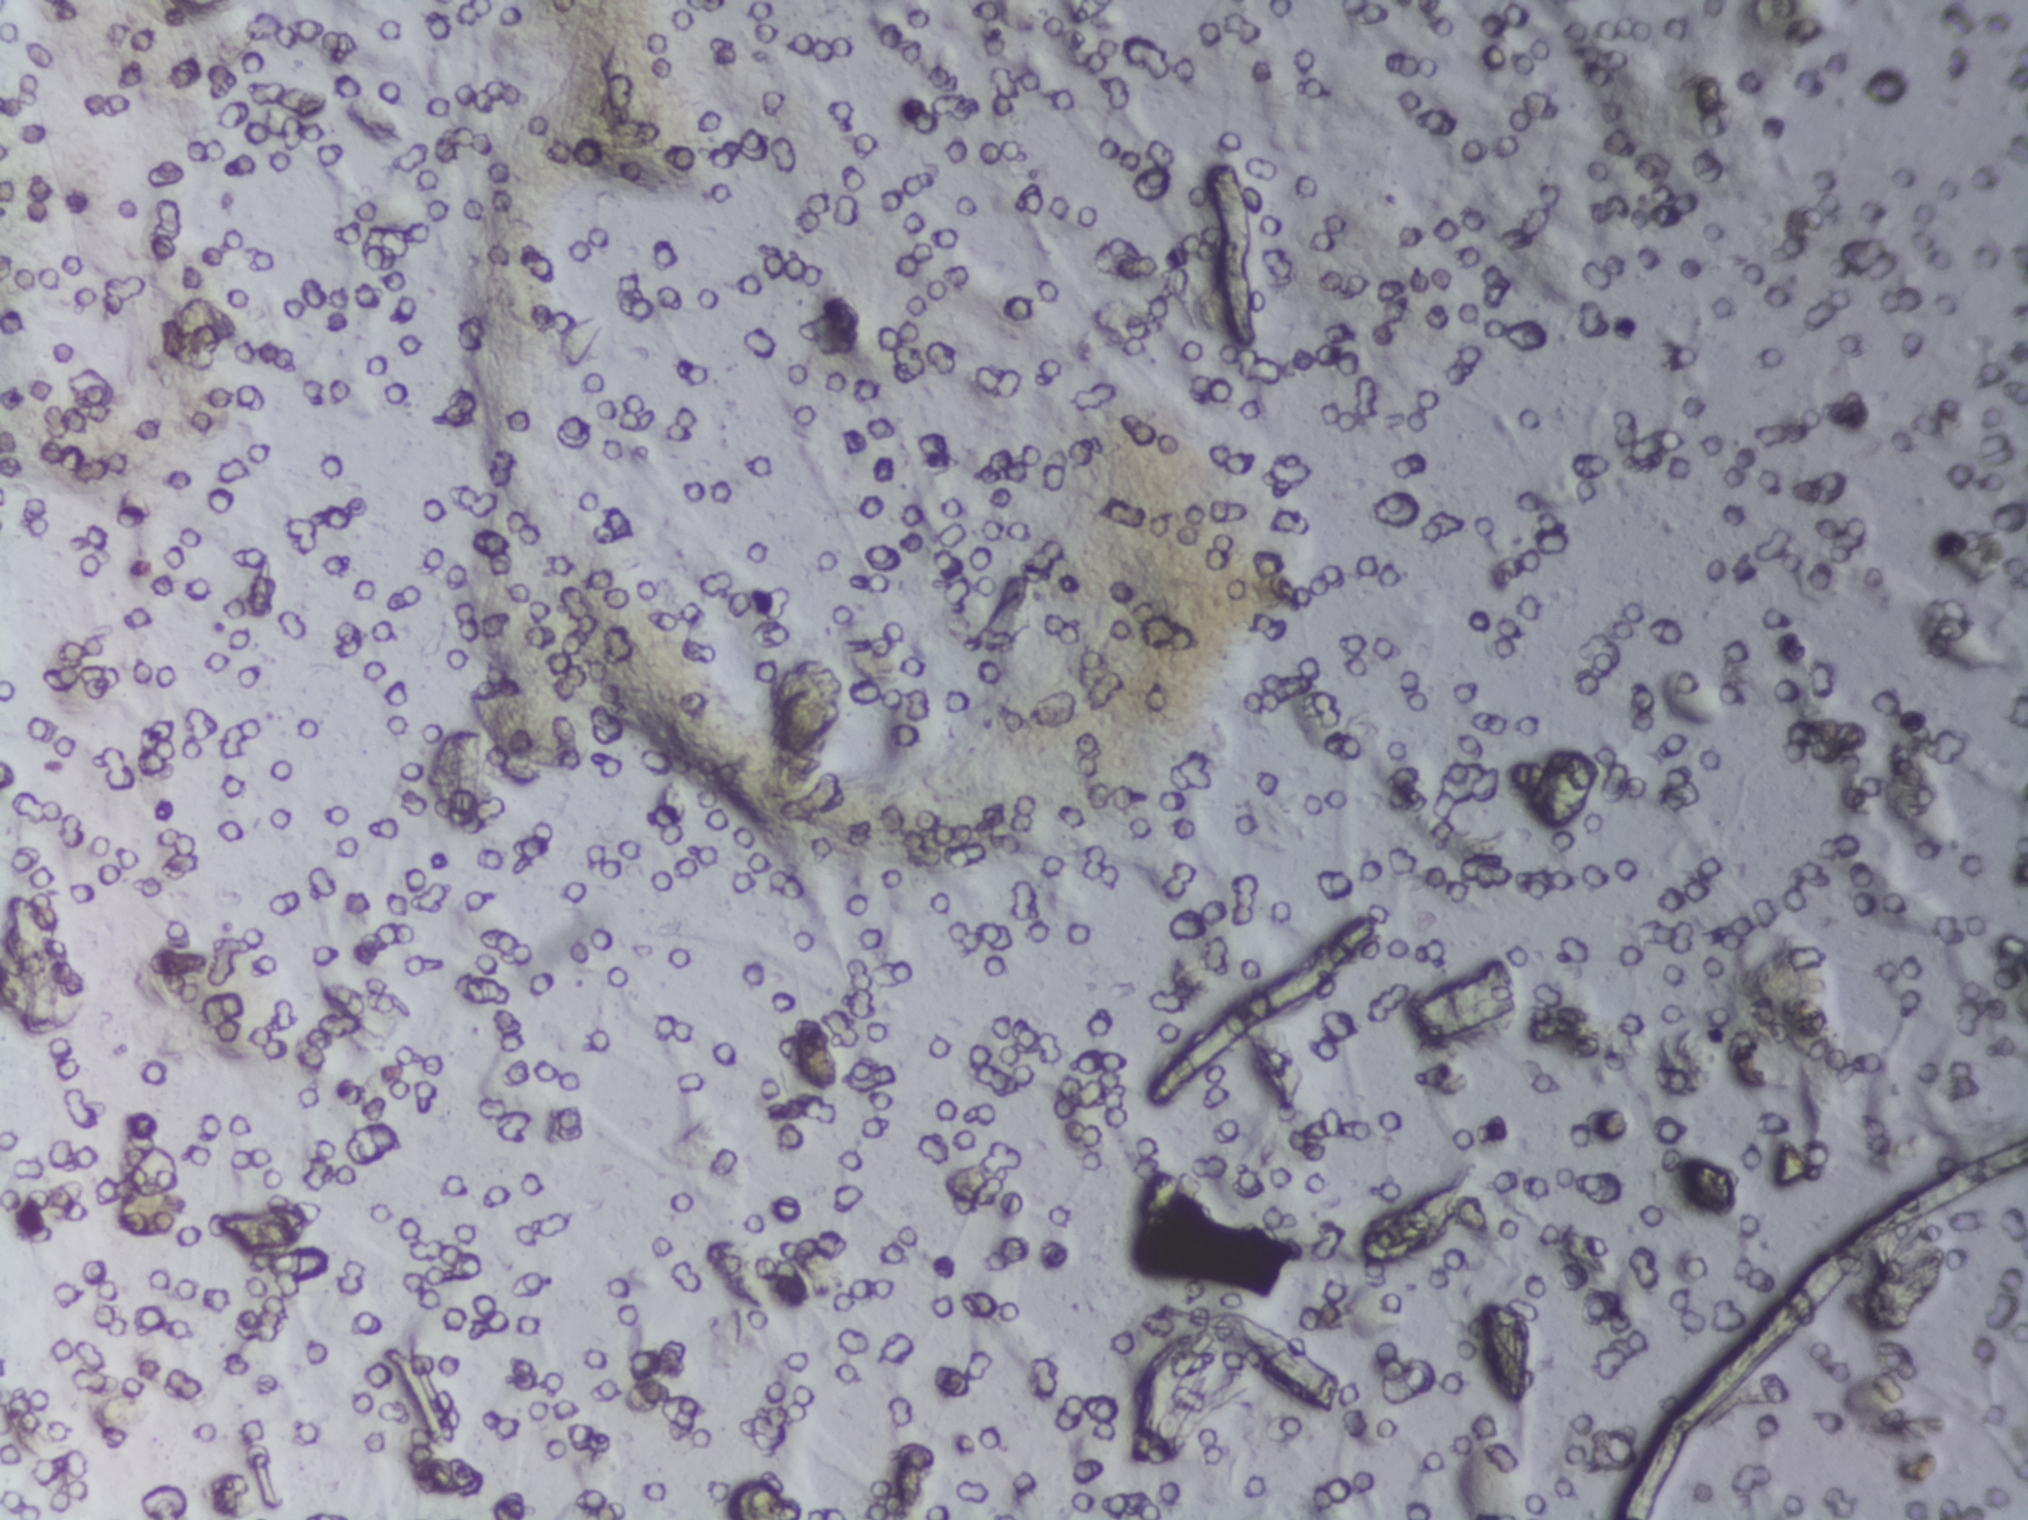
Photograph from an automated digital microscope: urine filter membrane, 4× objective.
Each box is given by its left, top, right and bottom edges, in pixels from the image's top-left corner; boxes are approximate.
No Schistosoma egg is outlined in this image's expert annotation.